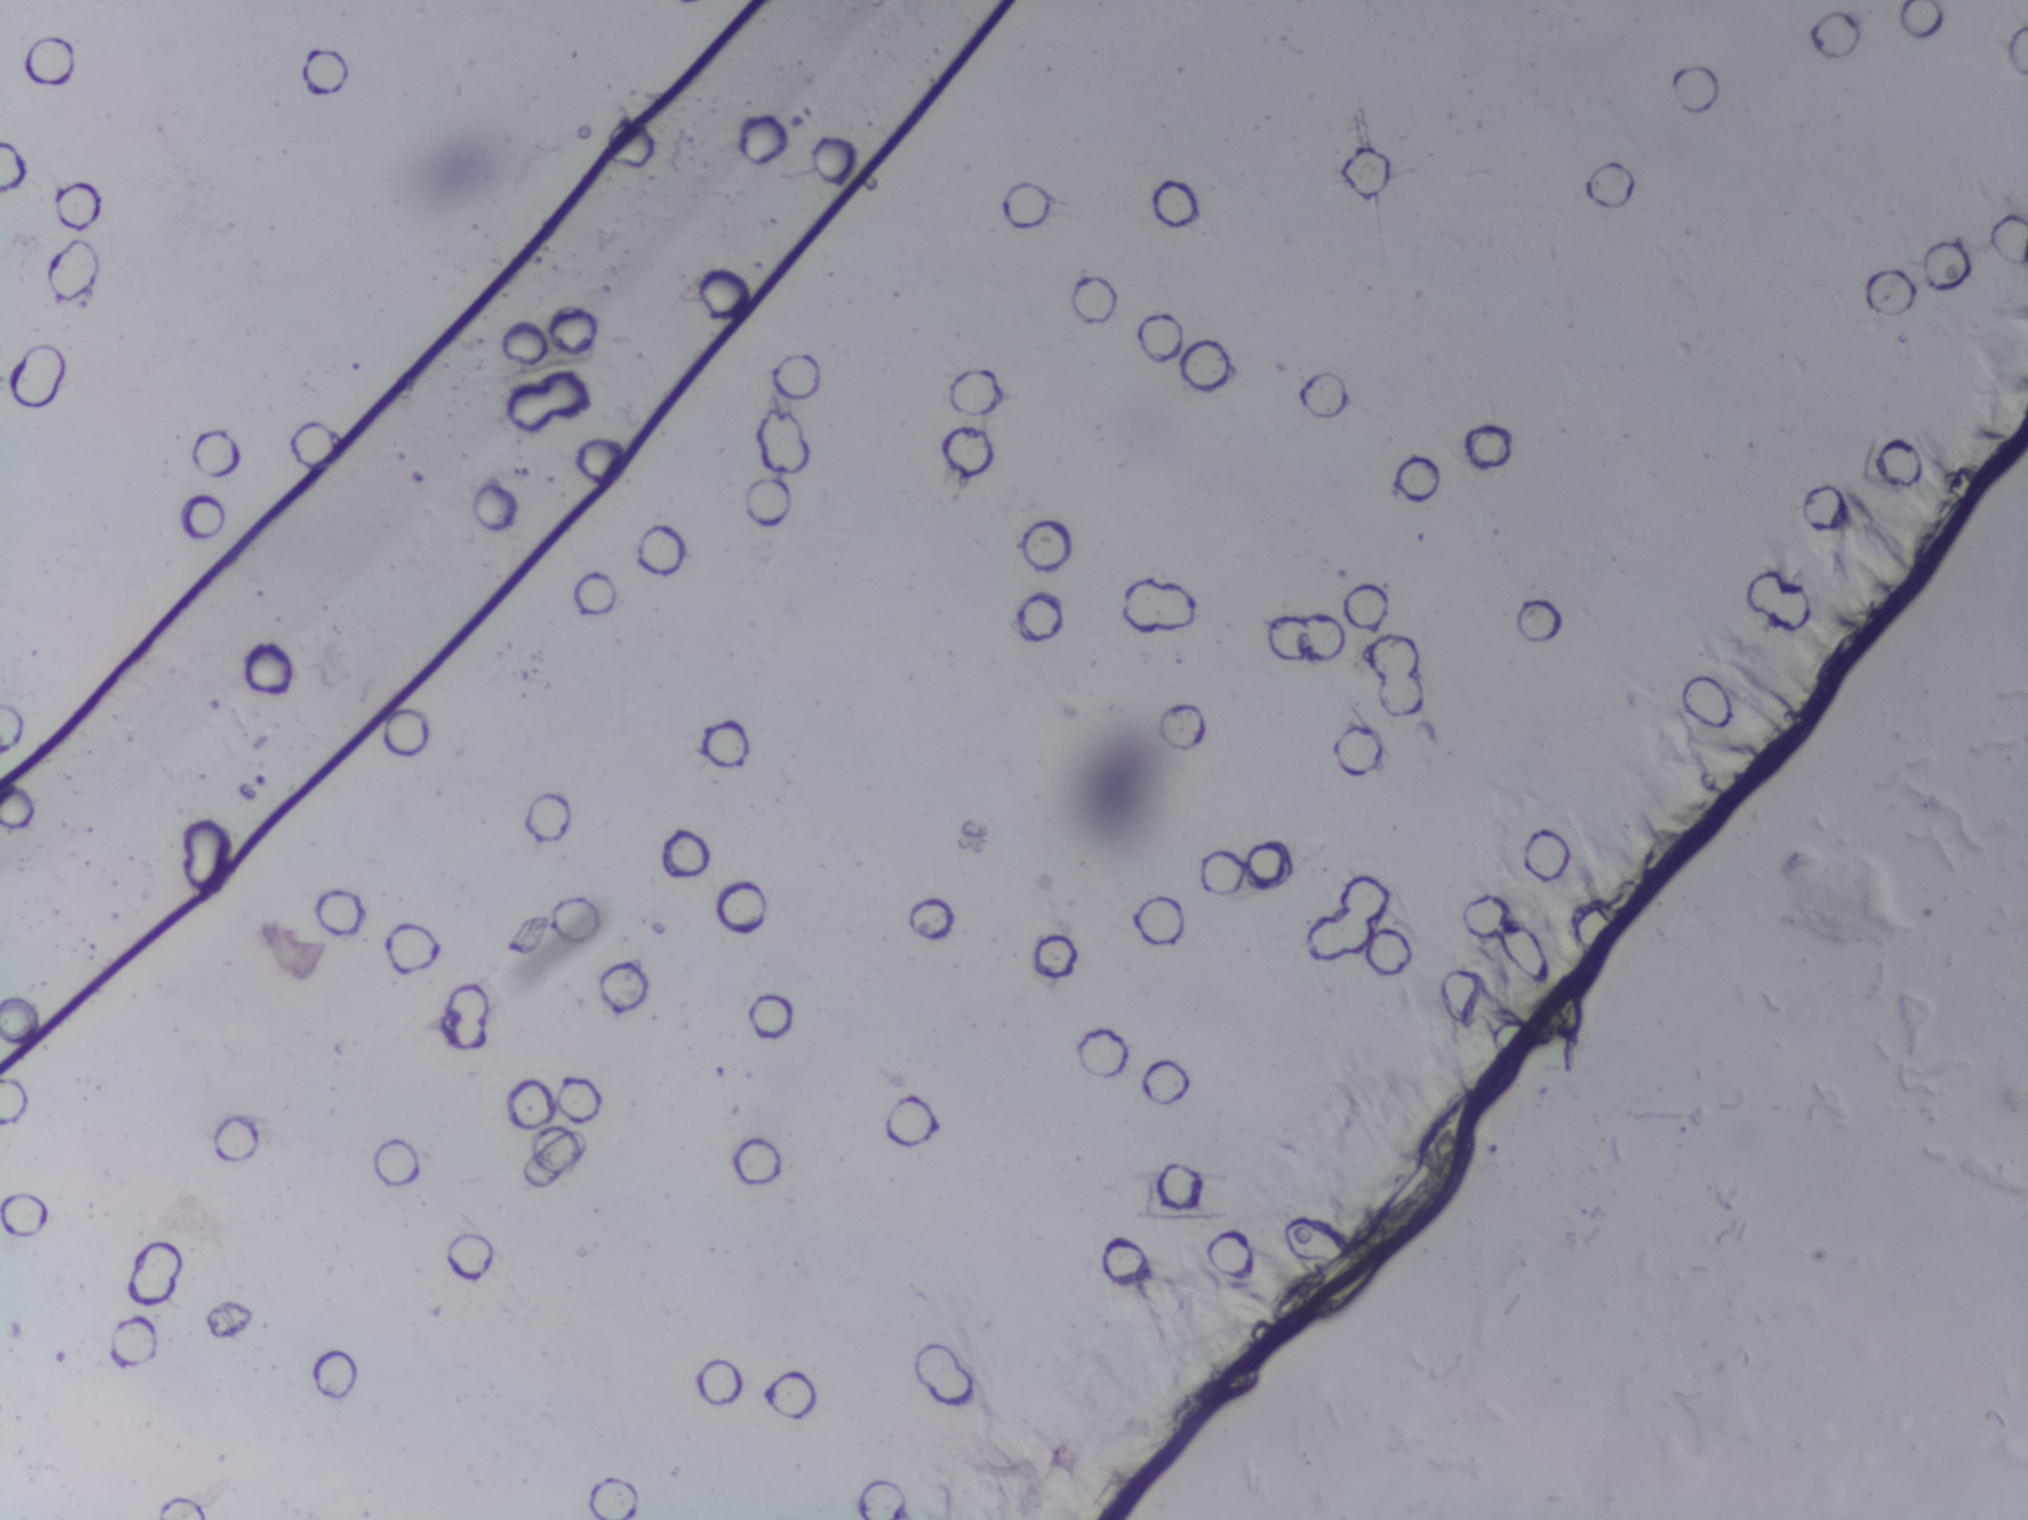
Photomicrograph of a urine filtration membrane, 4× objective.
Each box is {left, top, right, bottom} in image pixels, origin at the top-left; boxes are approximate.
No area of this image was outlined as a Schistosoma egg.